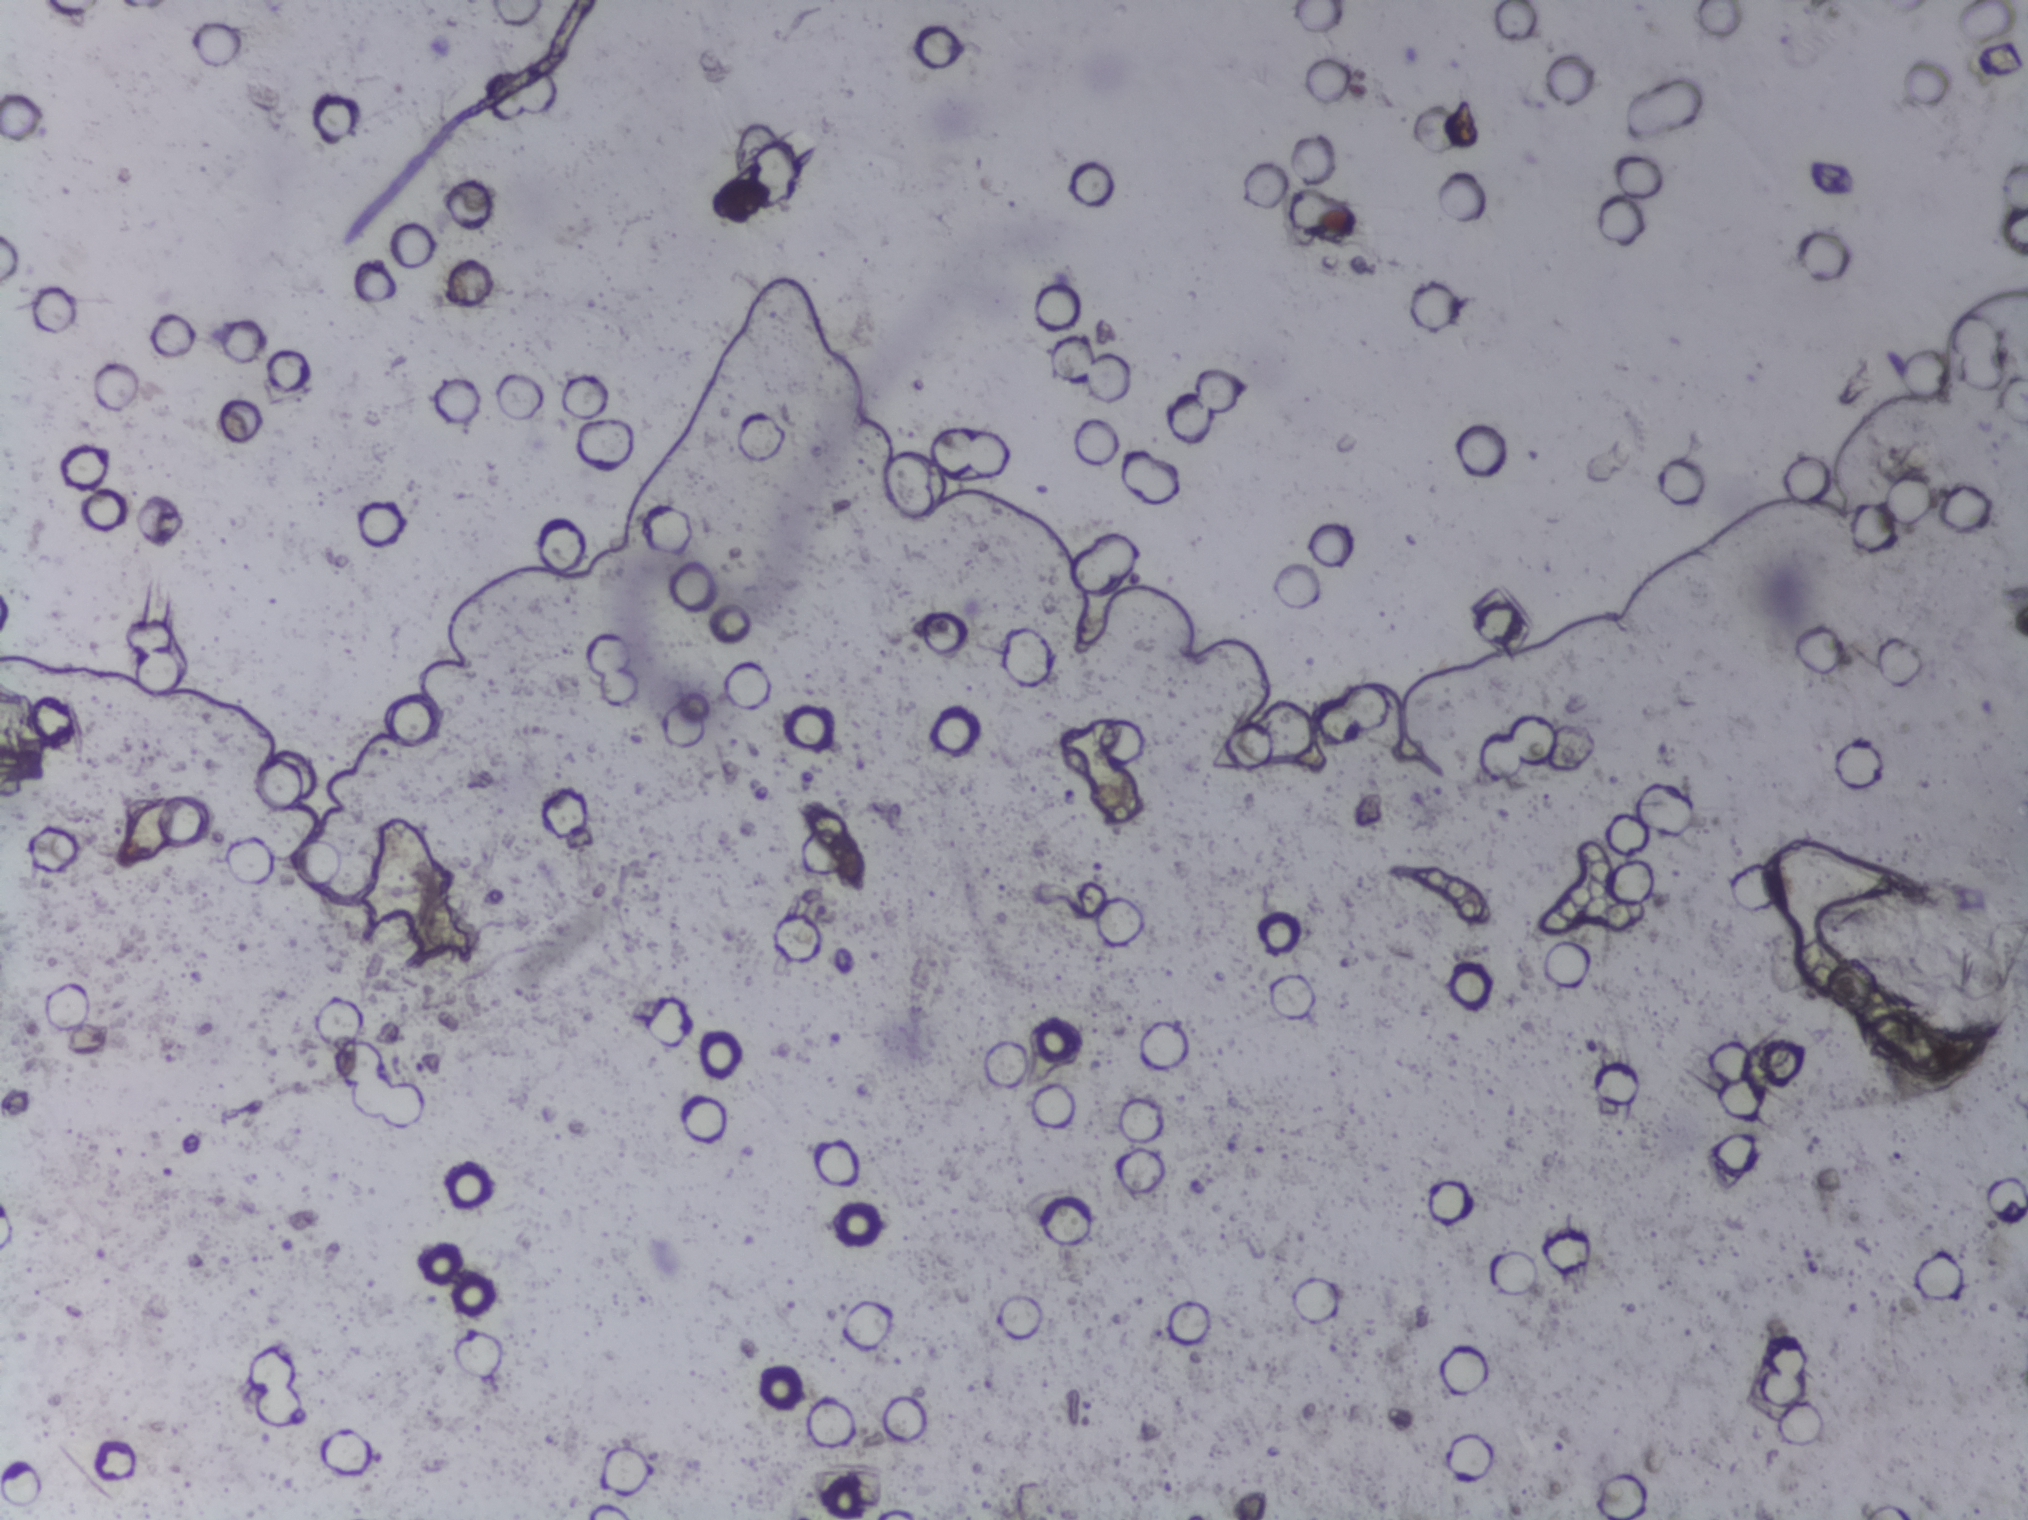
Urine filter membrane photographed through a 4× microscope objective. Field of view: about 1.5 mm wide and 1.1 mm high.
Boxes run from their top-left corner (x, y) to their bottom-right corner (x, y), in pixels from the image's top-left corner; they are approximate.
Schistosoma eggs: none outlined.